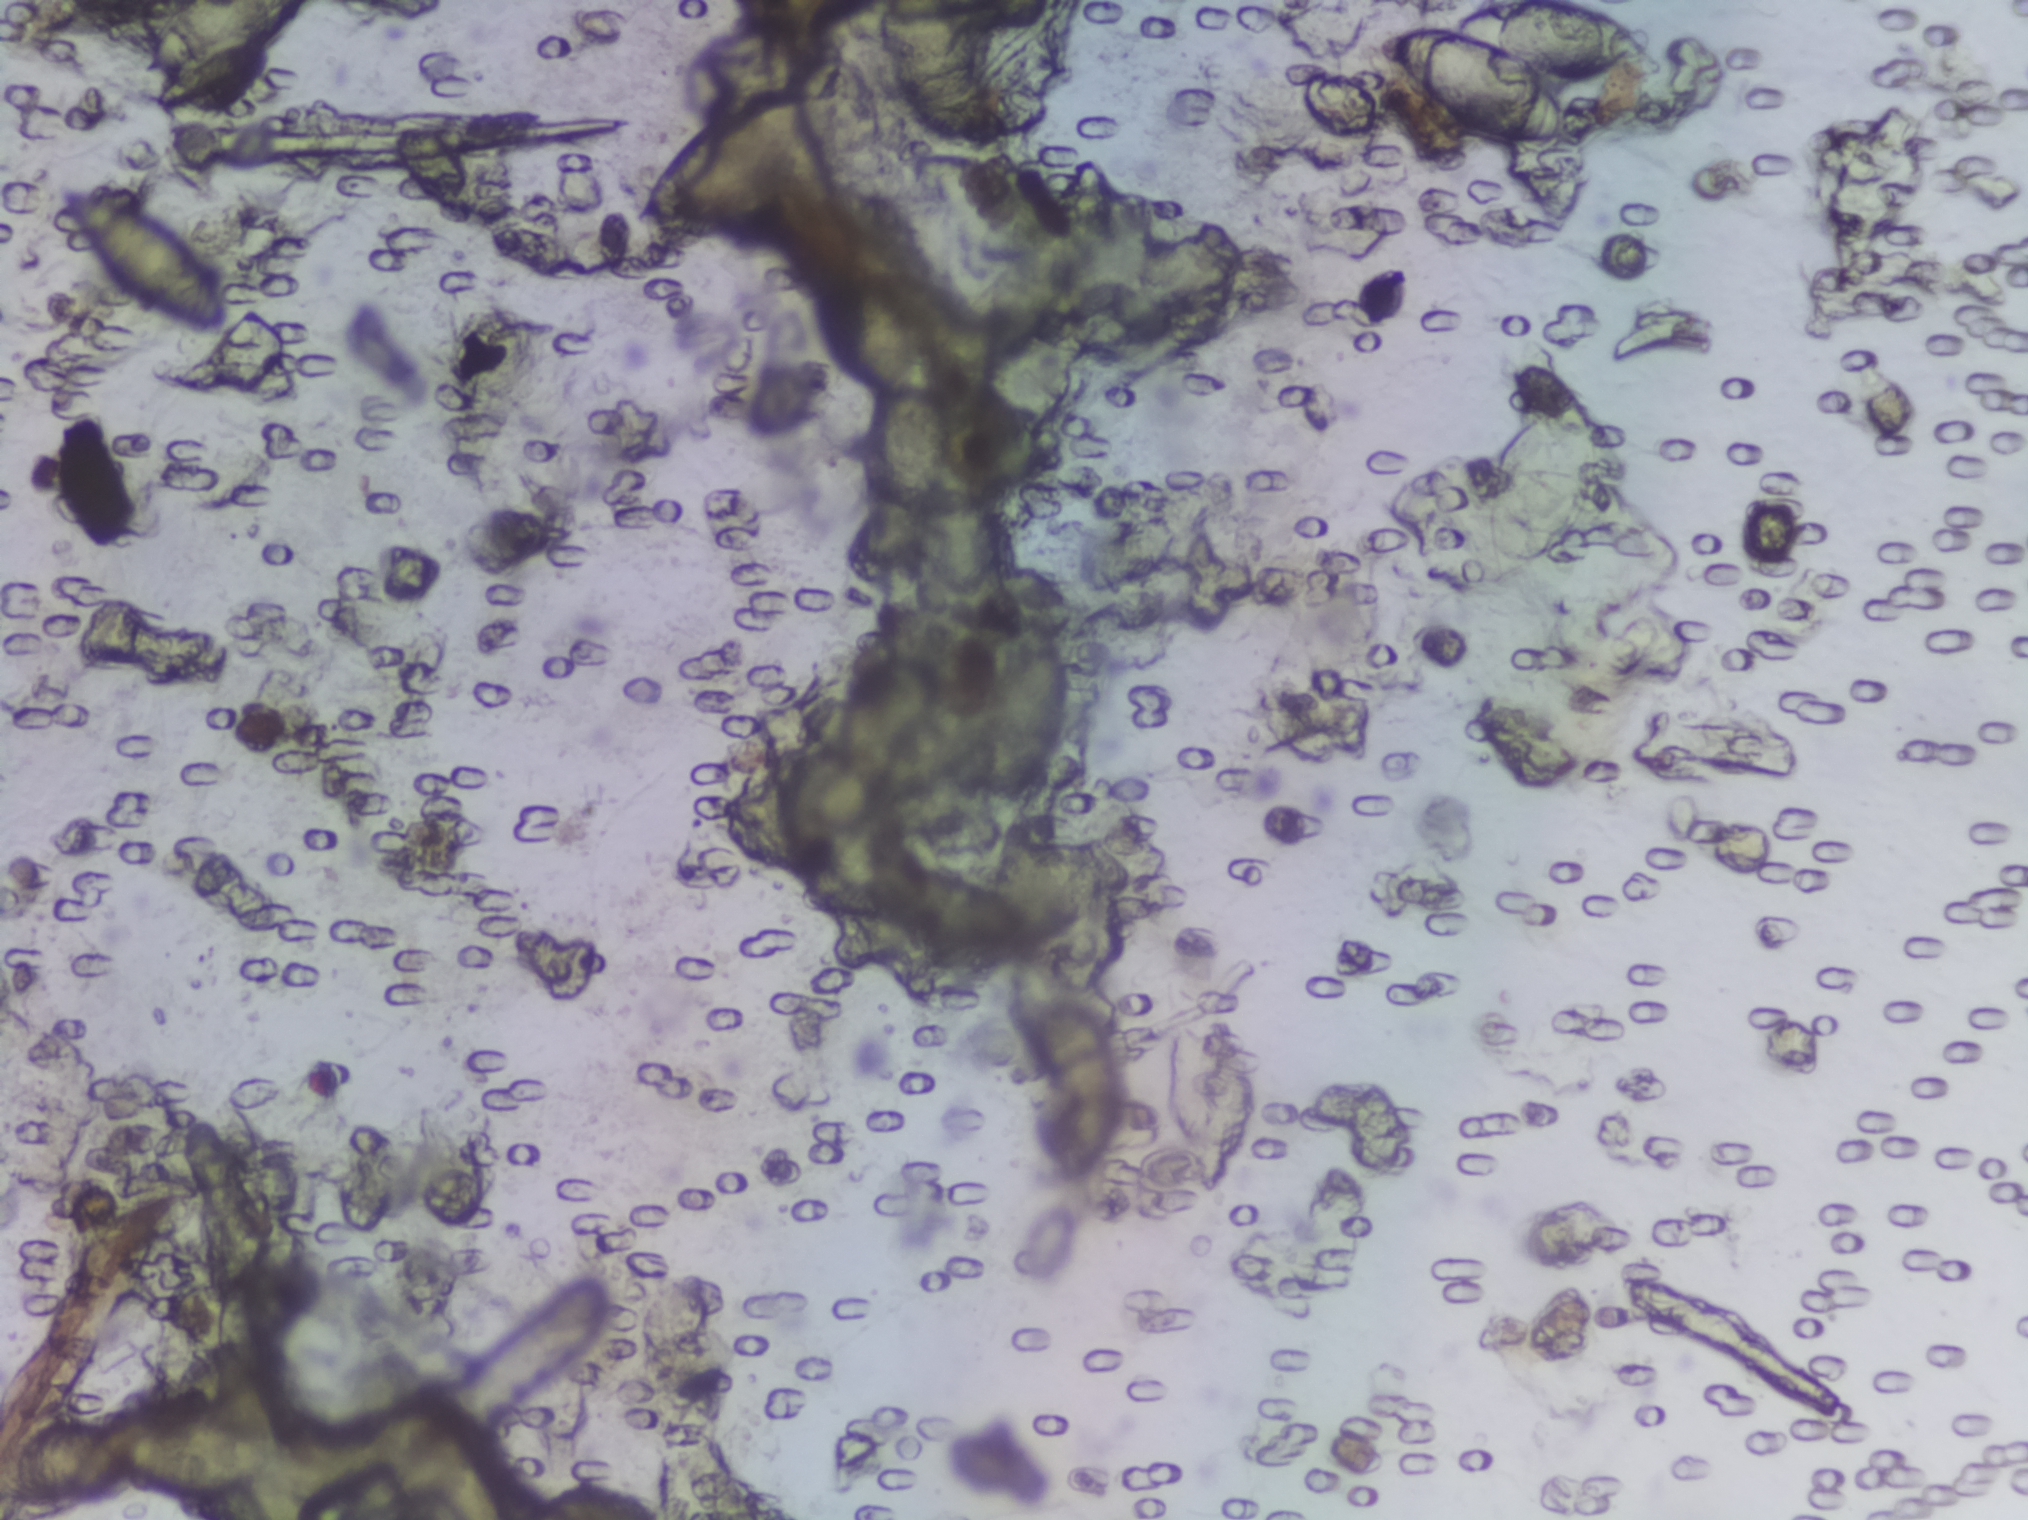
Urine filter membrane photographed through a 4× microscope objective.
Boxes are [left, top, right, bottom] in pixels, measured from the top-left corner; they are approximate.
Areas outlined as Schistosoma eggs: [55, 184, 235, 332]; [85, 1406, 276, 1499]; [133, 0, 306, 77] (reaching the top edge of the frame); [618, 80, 889, 224]; [1373, 0, 1650, 146] (reaching the top edge of the frame); [1485, 381, 1598, 584]. An outlined area can hold more than one egg.